Urine filter membrane photographed through a 4× microscope objective.
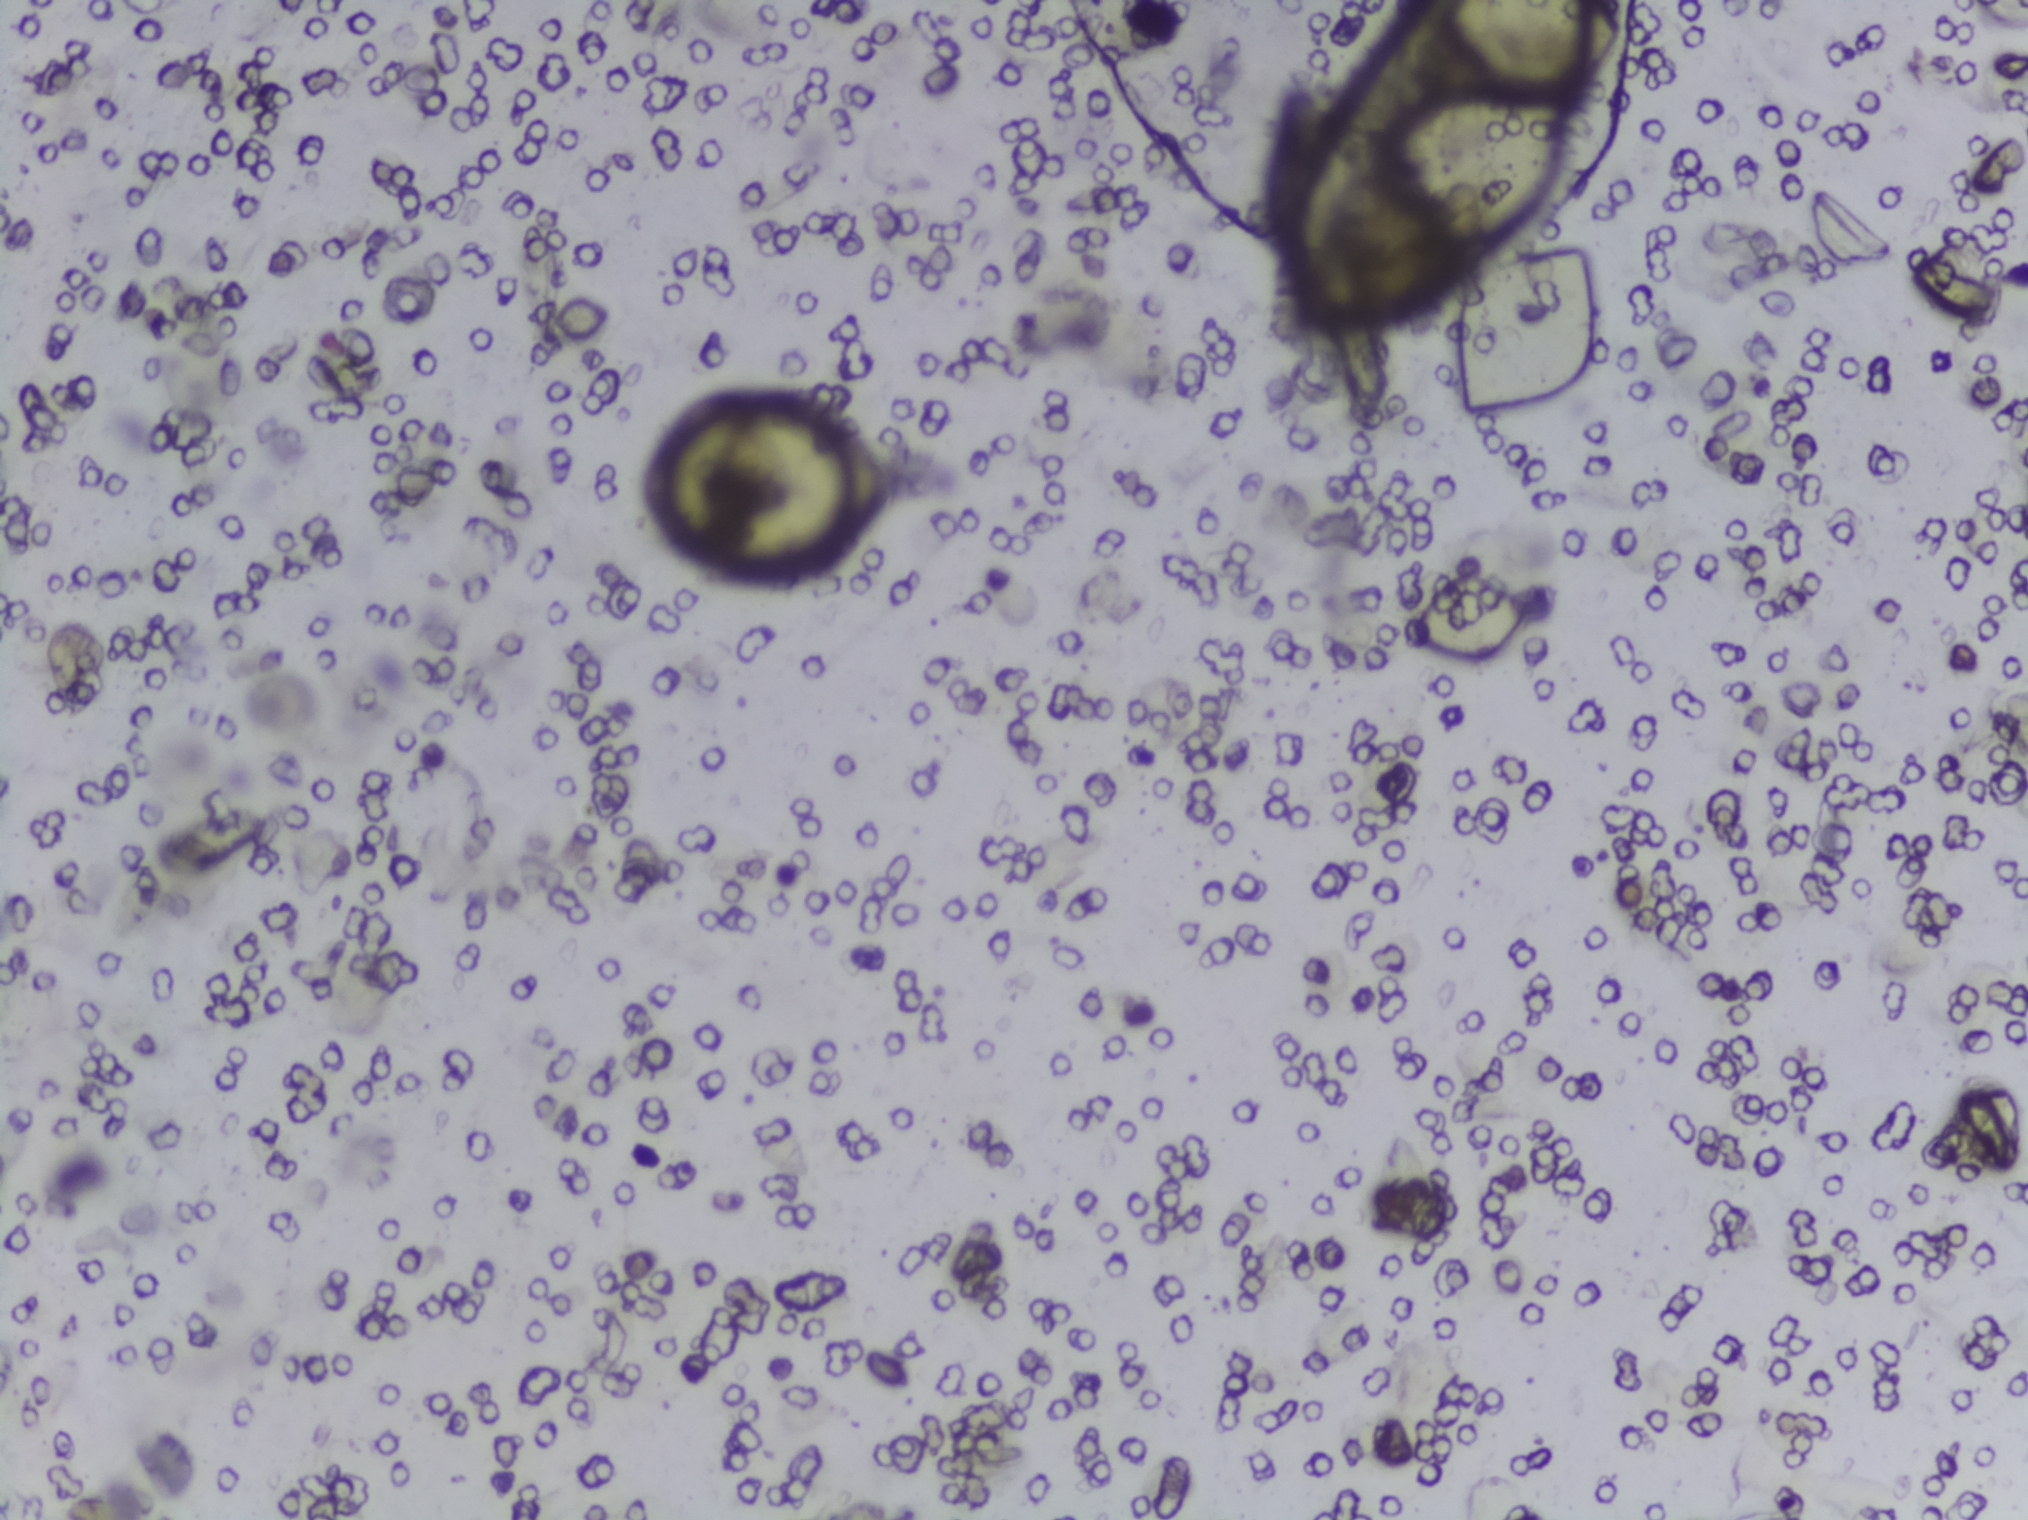
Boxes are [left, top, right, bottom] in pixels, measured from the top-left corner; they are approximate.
The expert annotation outlines no Schistosoma egg in this image.